Photomicrograph of a urine filtration membrane, 4× objective.
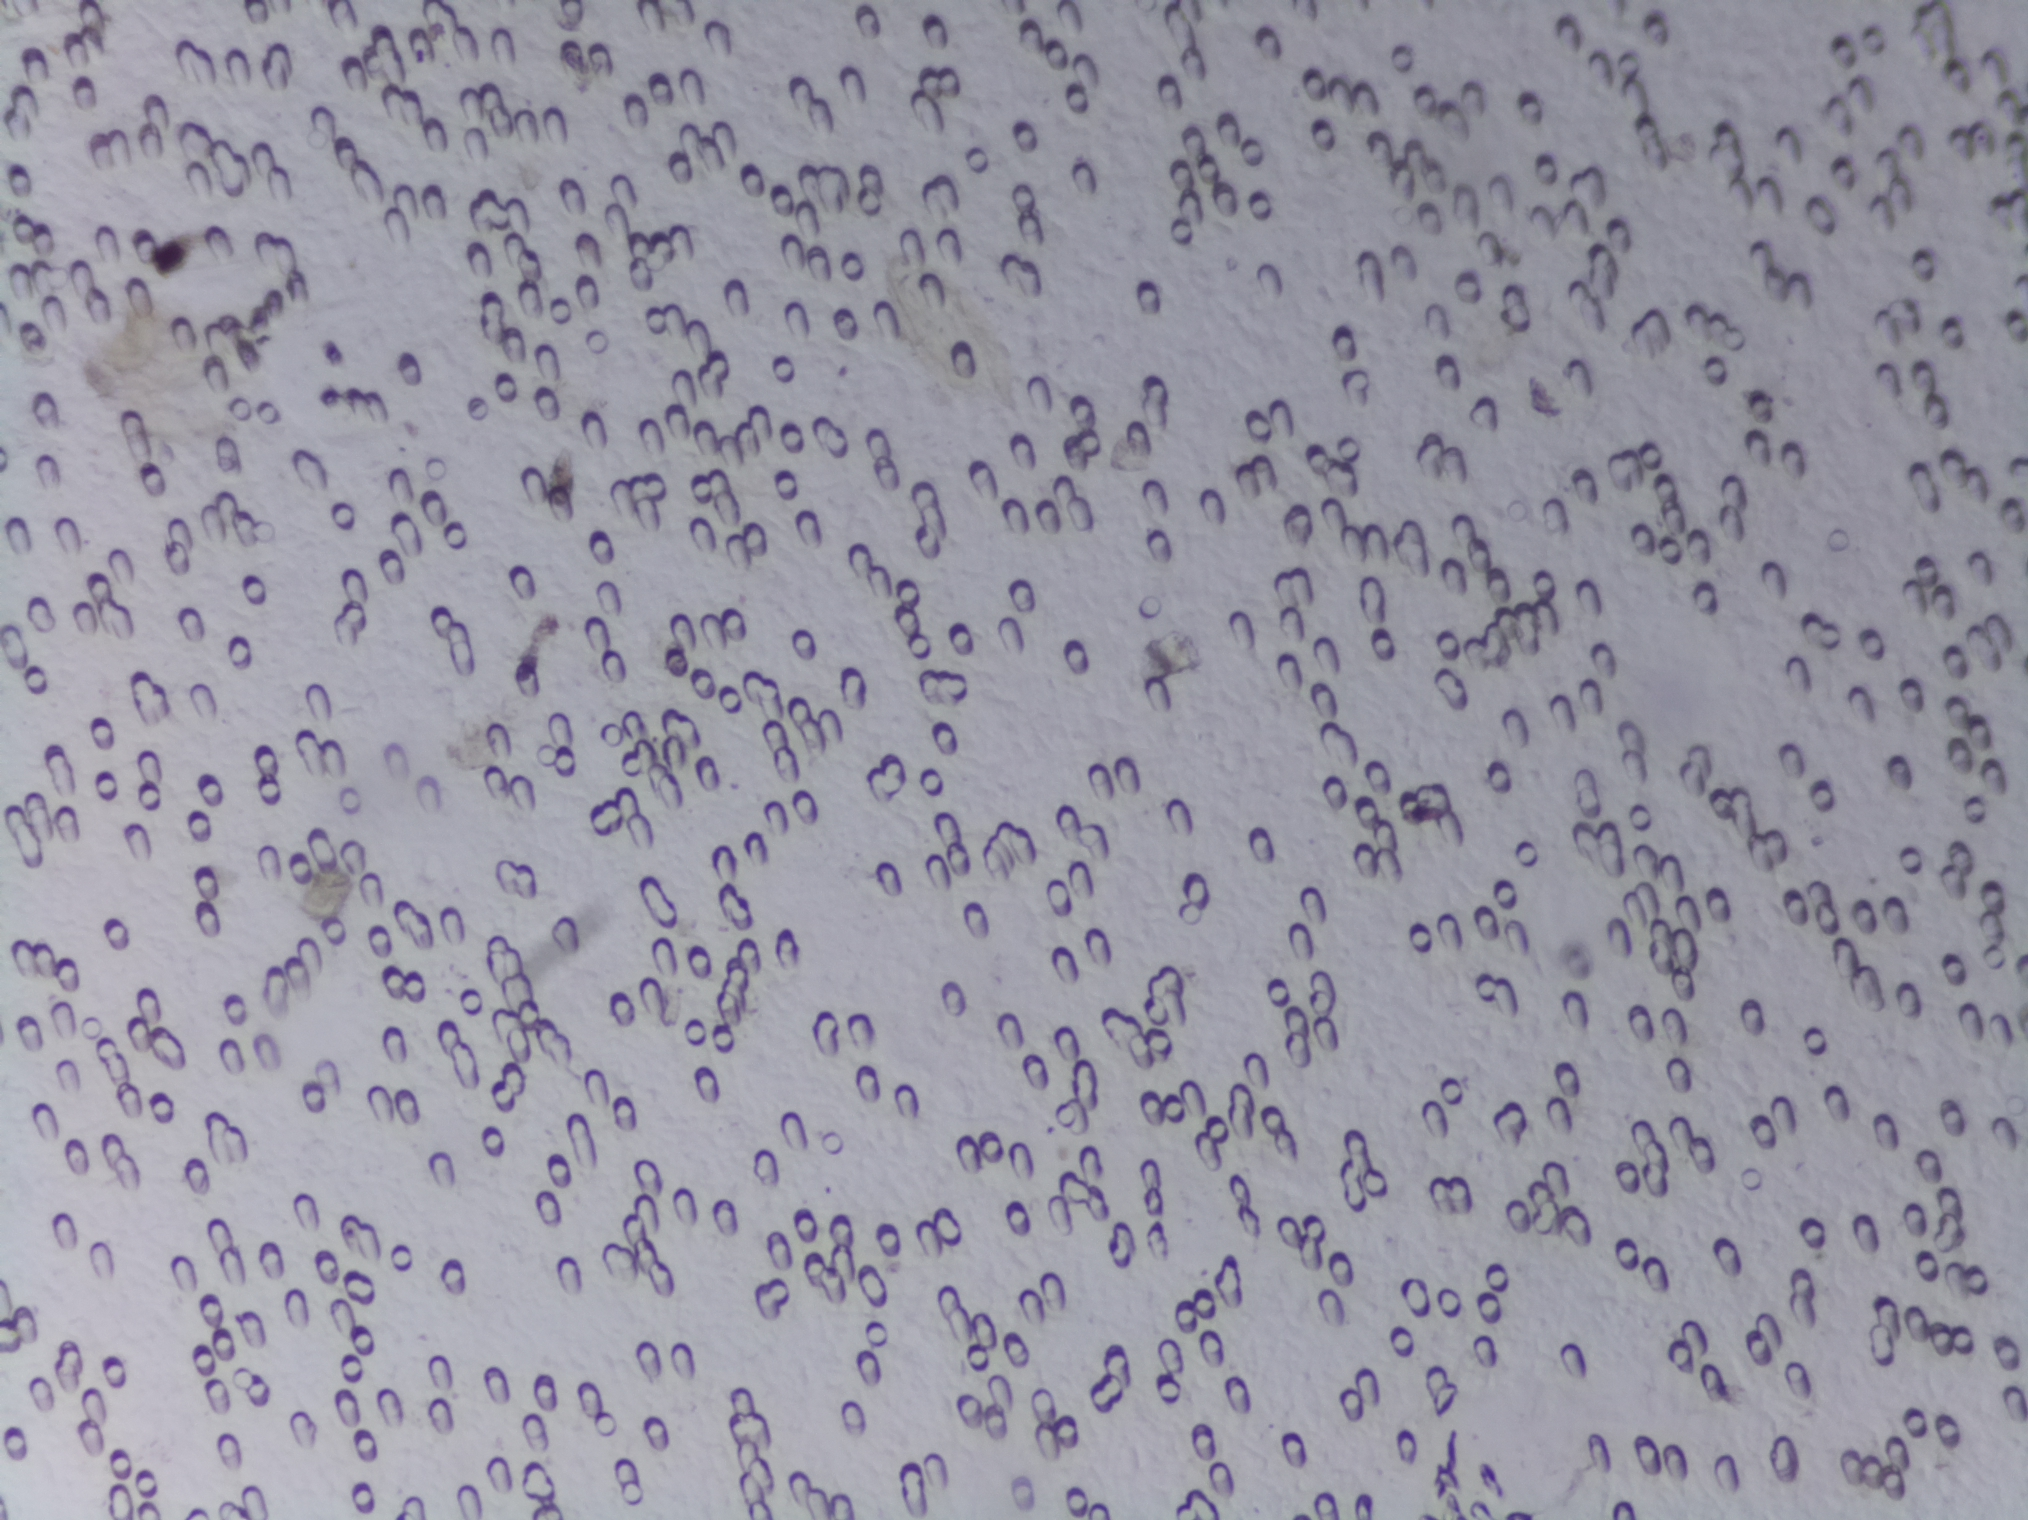
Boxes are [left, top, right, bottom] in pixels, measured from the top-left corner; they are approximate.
Schistosoma eggs, outlined areas: [875, 233, 1041, 434]. A single outlined area may contain several eggs.